One field of view of a urine filter membrane, 4× objective, 2028 × 1520 pixels. Field of view: about 1.5 mm wide and 1.1 mm high.
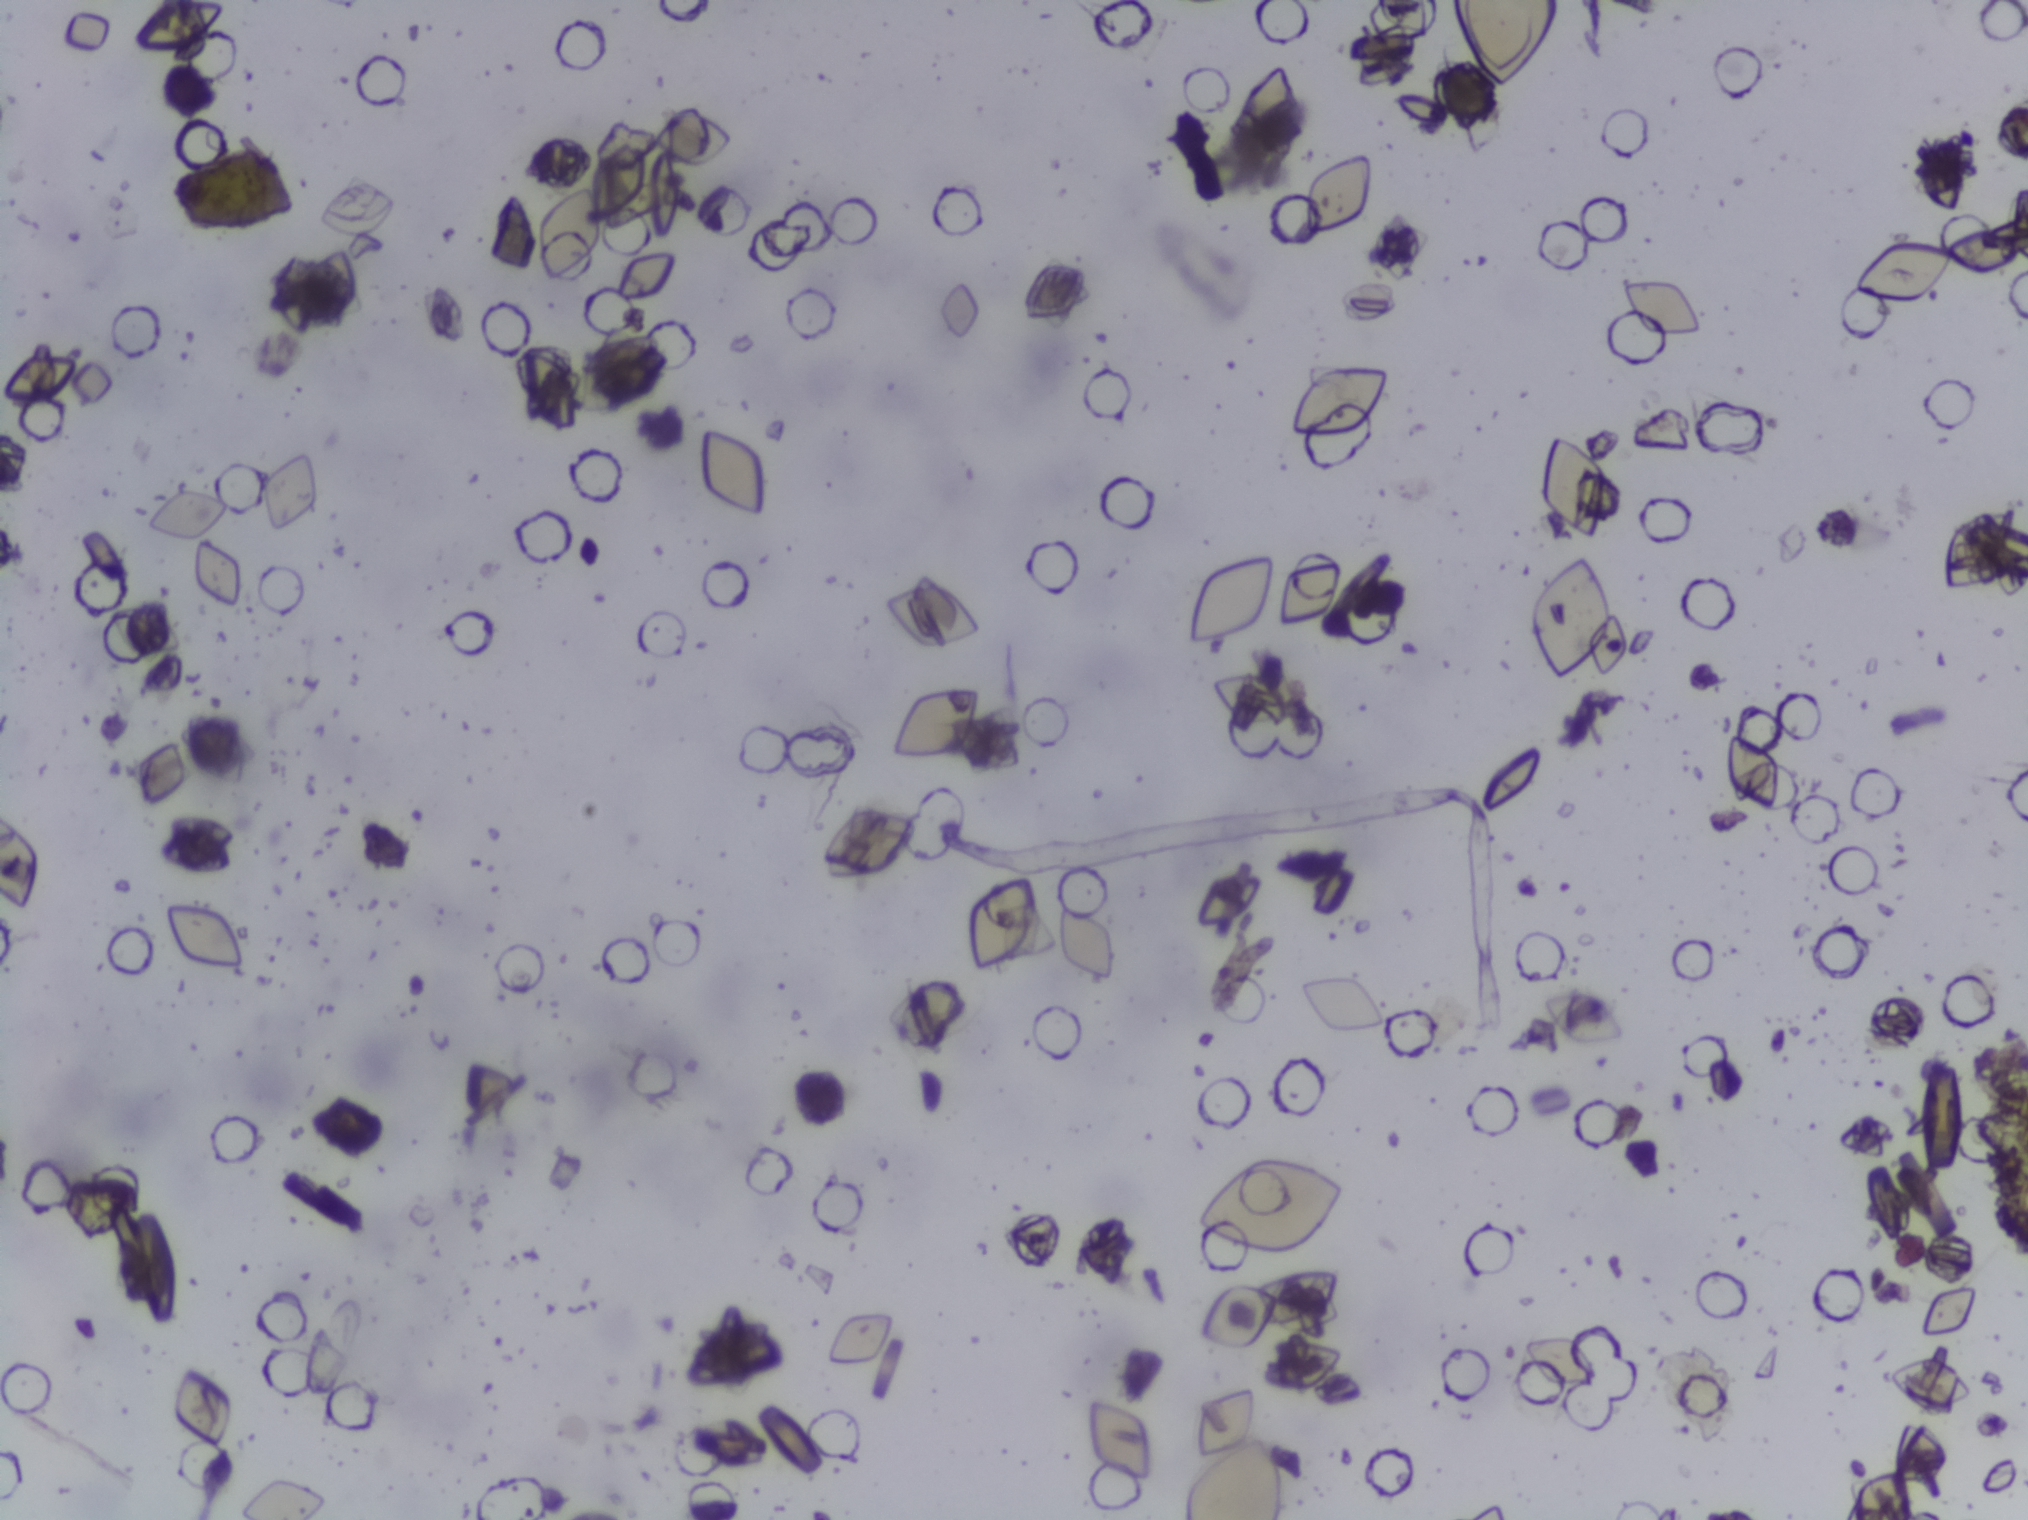
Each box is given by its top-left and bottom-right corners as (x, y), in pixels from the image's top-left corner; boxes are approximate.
No area of this image was outlined as a Schistosoma egg.